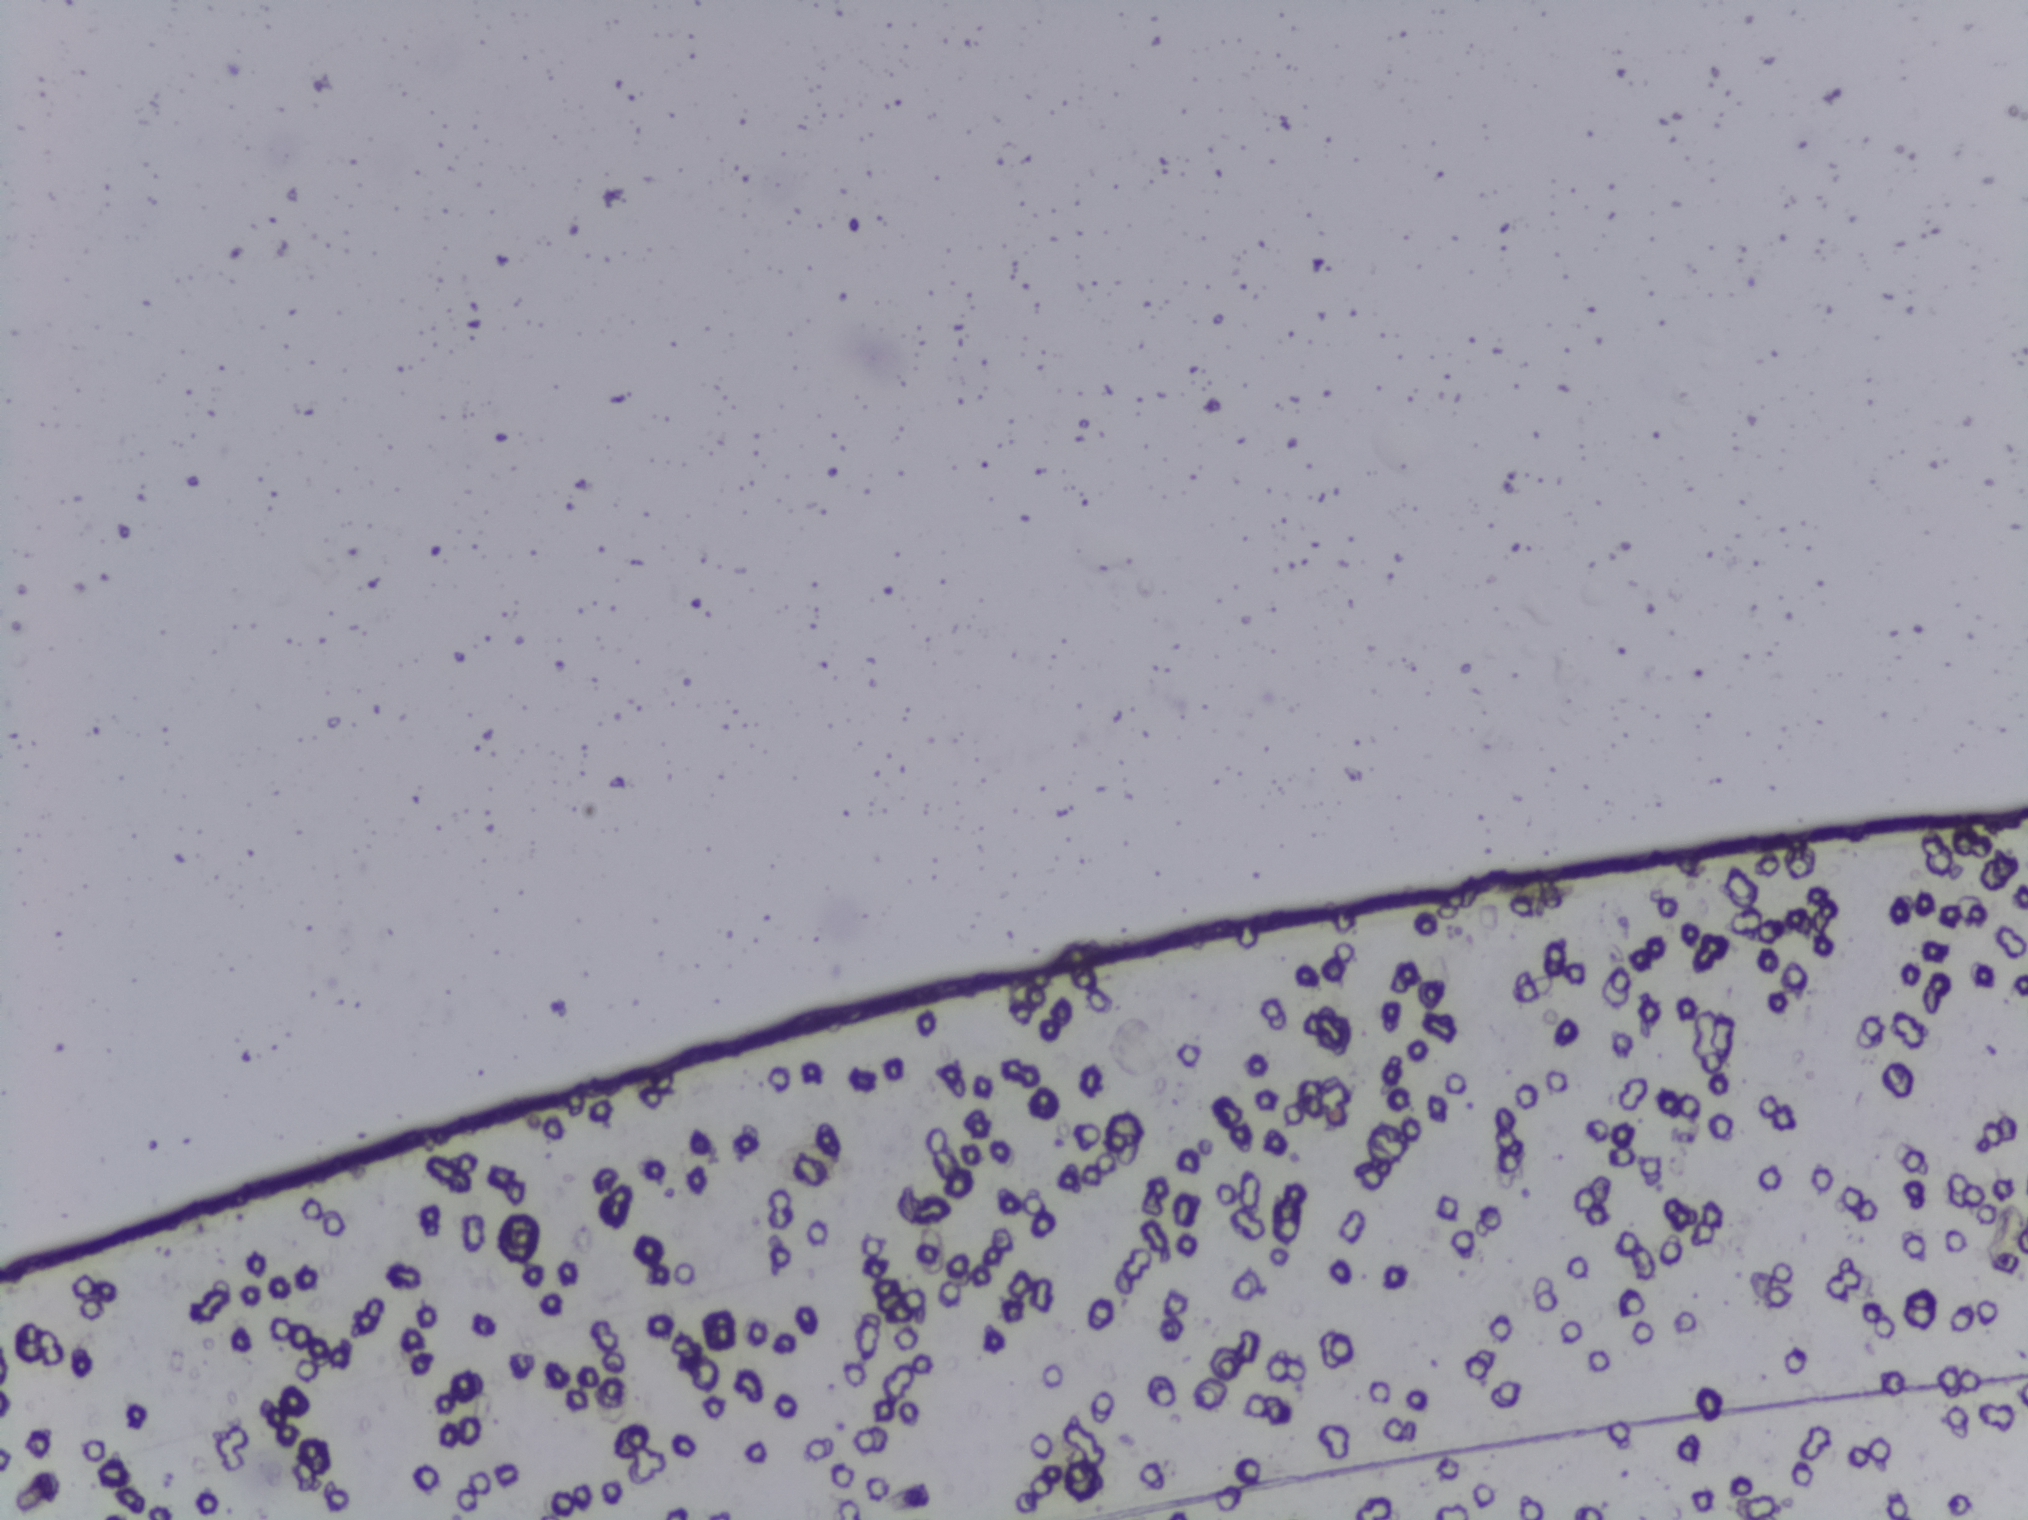
Microscope photograph (4× objective) of a membrane that a urine sample was filtered through.
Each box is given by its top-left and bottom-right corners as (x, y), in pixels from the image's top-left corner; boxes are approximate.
Schistosoma eggs: none outlined.